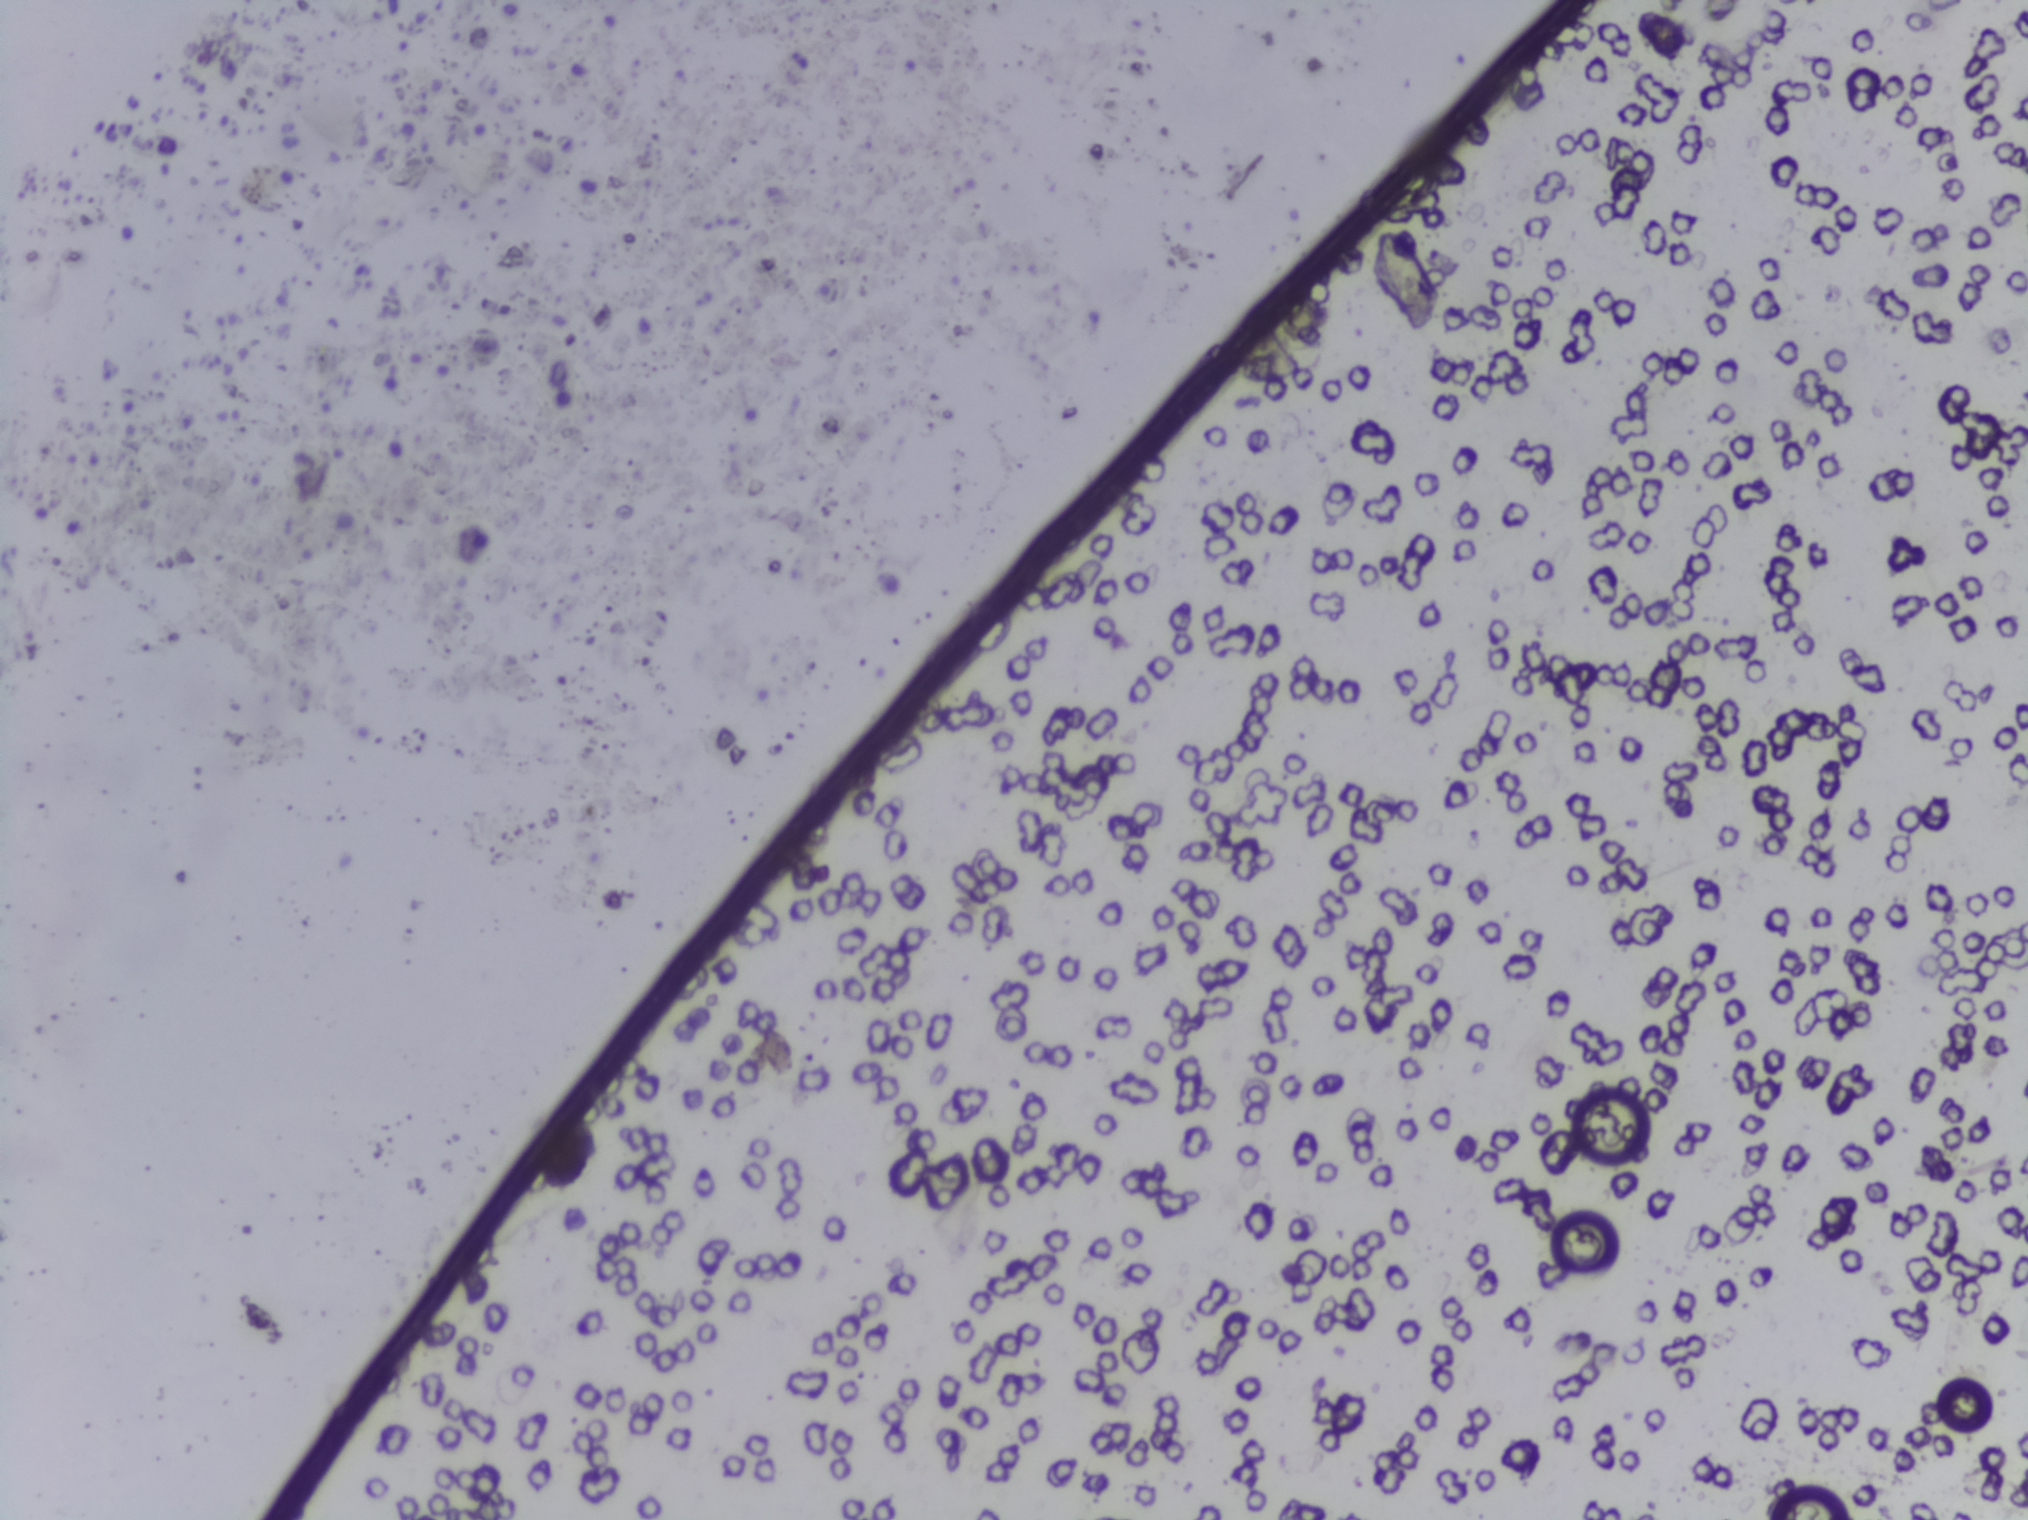
One field of view of a urine filter membrane, 4× objective, 2028 × 1520 pixels.
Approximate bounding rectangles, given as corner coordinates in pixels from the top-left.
The expert annotation outlines no Schistosoma egg in this image.